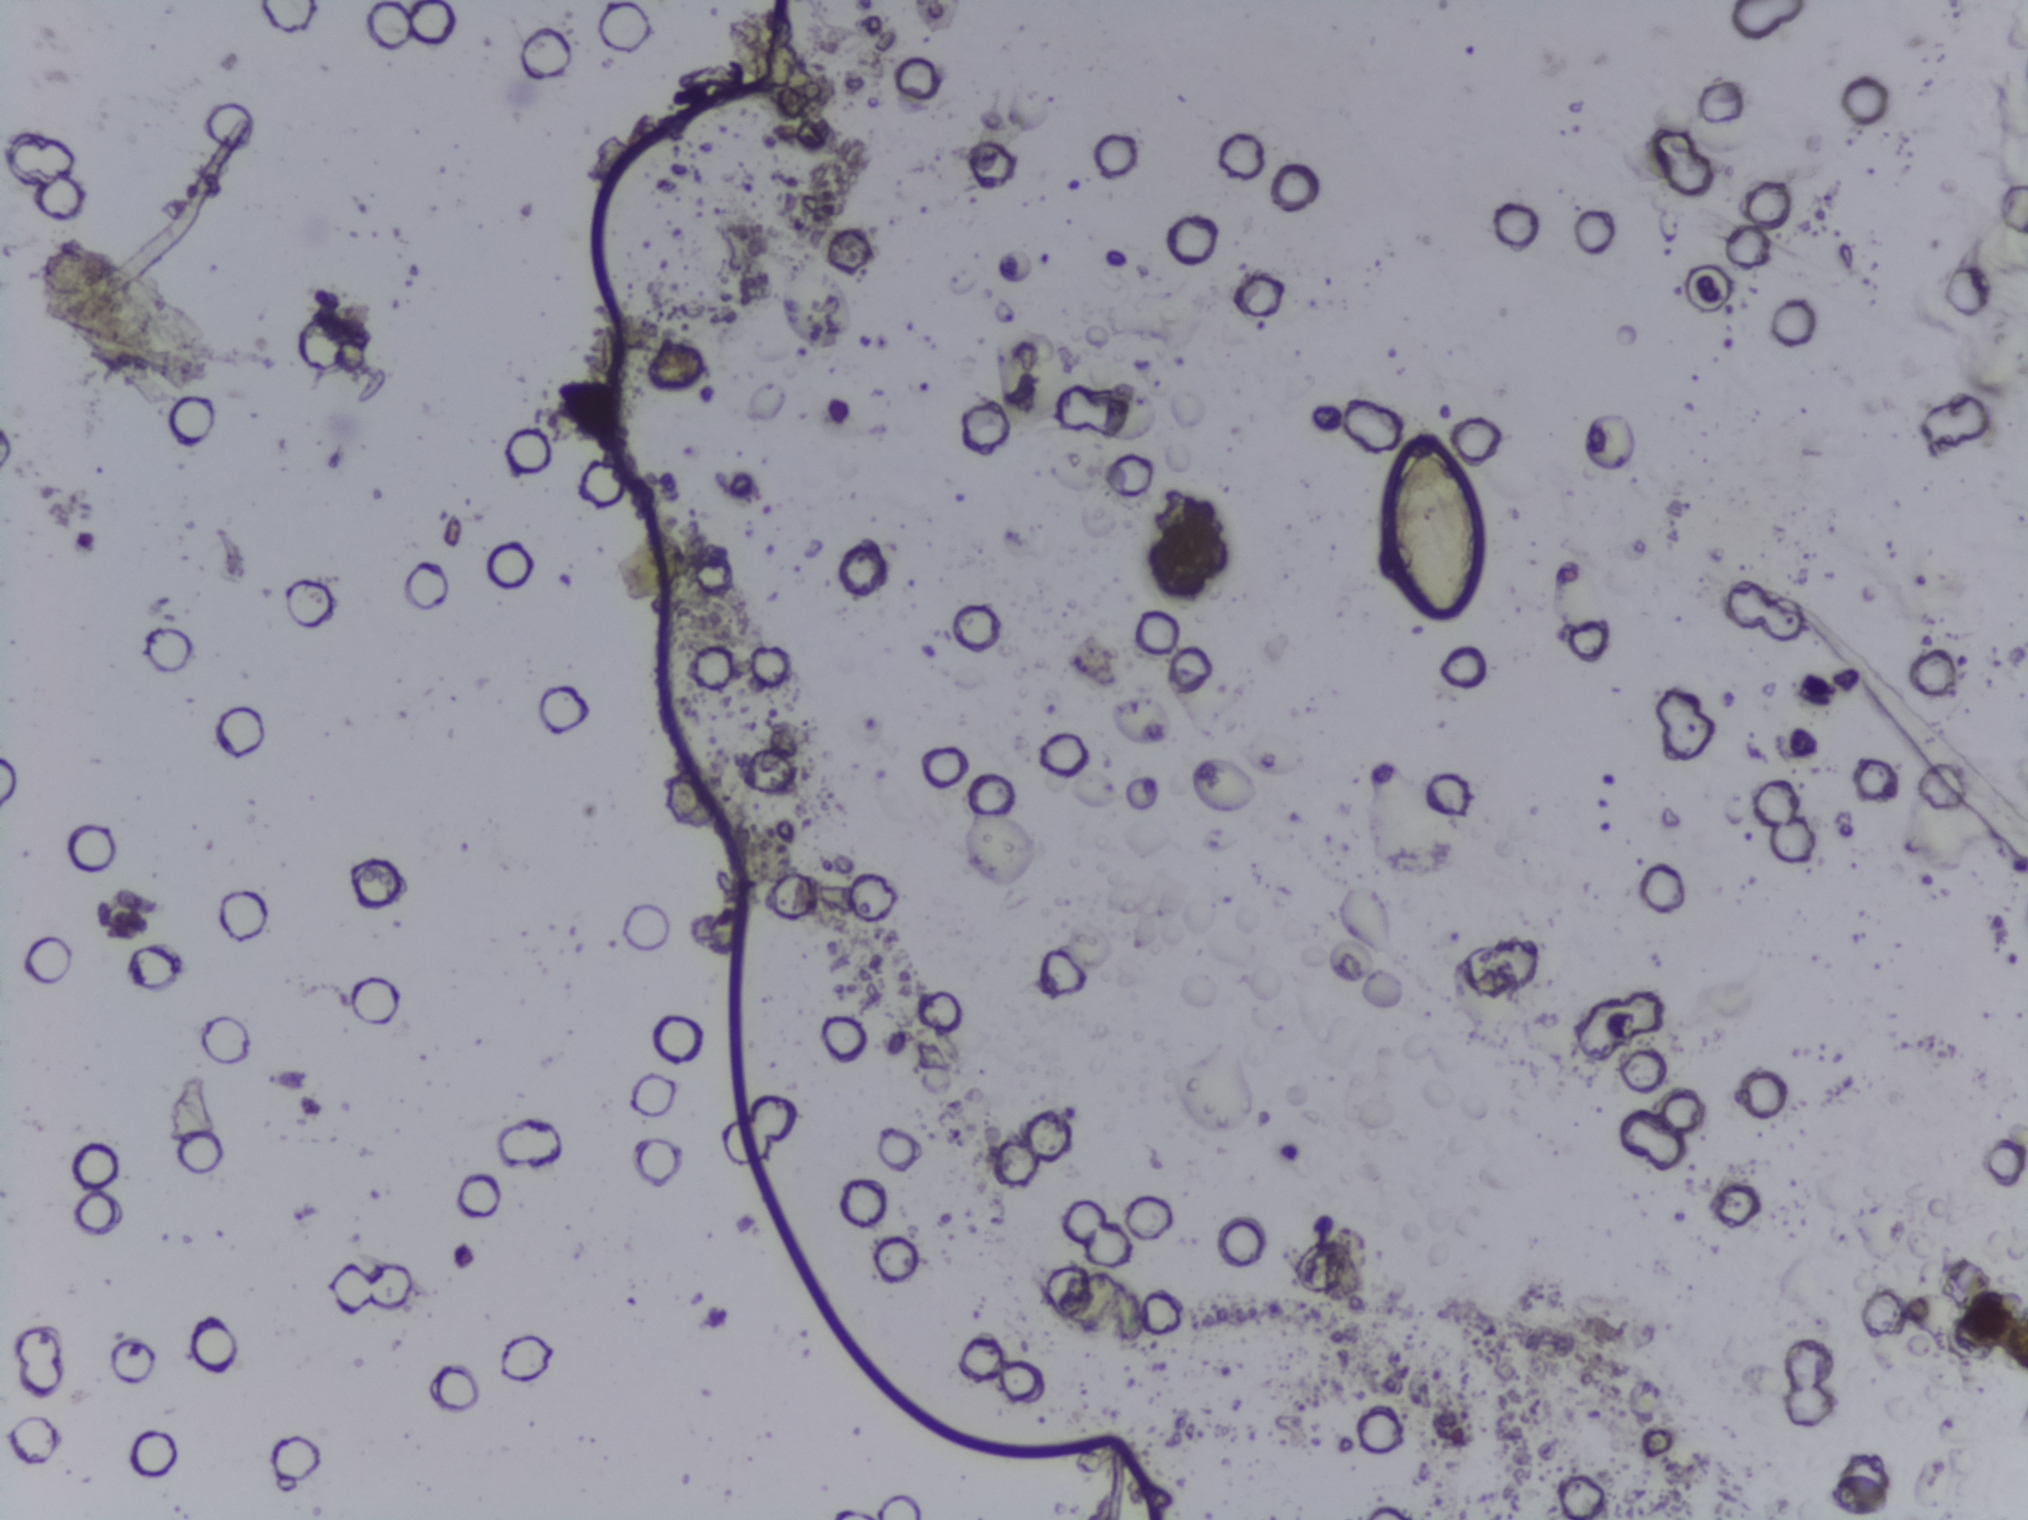
Photomicrograph of a urine filtration membrane, 4× objective.
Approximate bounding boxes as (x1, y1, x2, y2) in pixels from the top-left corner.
Schistosoma eggs, outlined areas: (1391, 444, 1489, 628). Marked pixels, not the box around them: about 0.4% of the image. Eggs that touch can end up inside the same outlined area. A marked egg may occasionally be S. mansoni rather than S. haematobium.